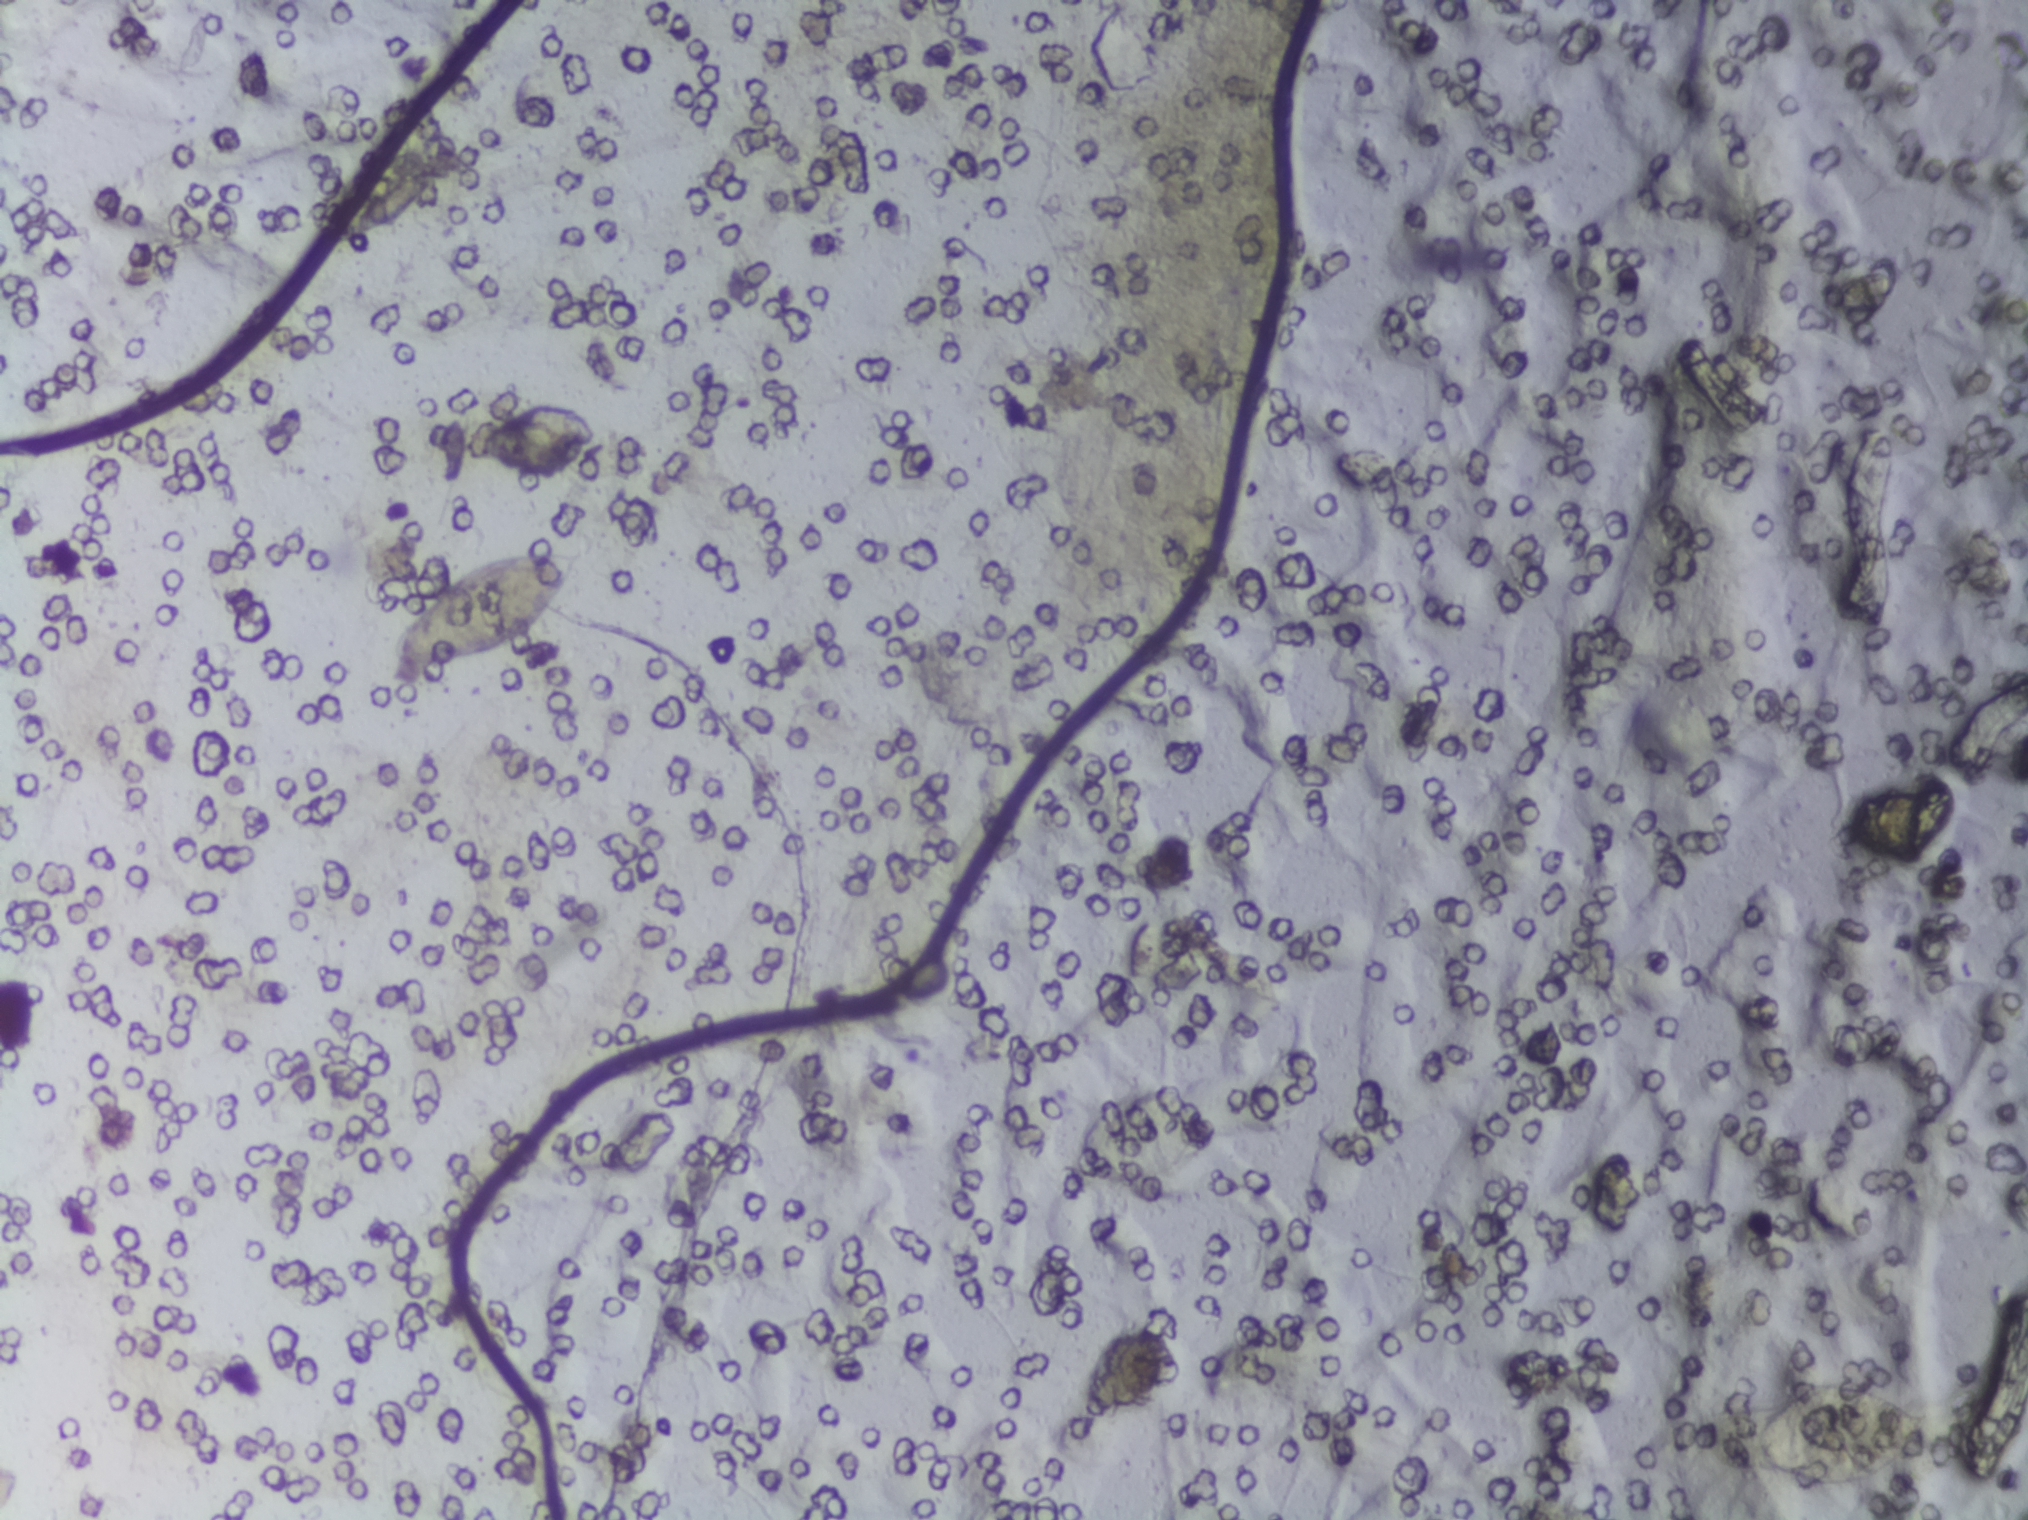
Photograph from an automated digital microscope: urine filter membrane, 4× objective. The image covers about 1.5 × 1.1 mm of the membrane.
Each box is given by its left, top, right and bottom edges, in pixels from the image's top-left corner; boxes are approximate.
The expert annotation outlines Schistosoma eggs at (left=390, top=551, right=583, bottom=664) and (left=1739, top=1379, right=1936, bottom=1487) (left to right). A single outlined area may contain several eggs. Any one outlined egg may, rarely, be S. mansoni rather than S. haematobium.